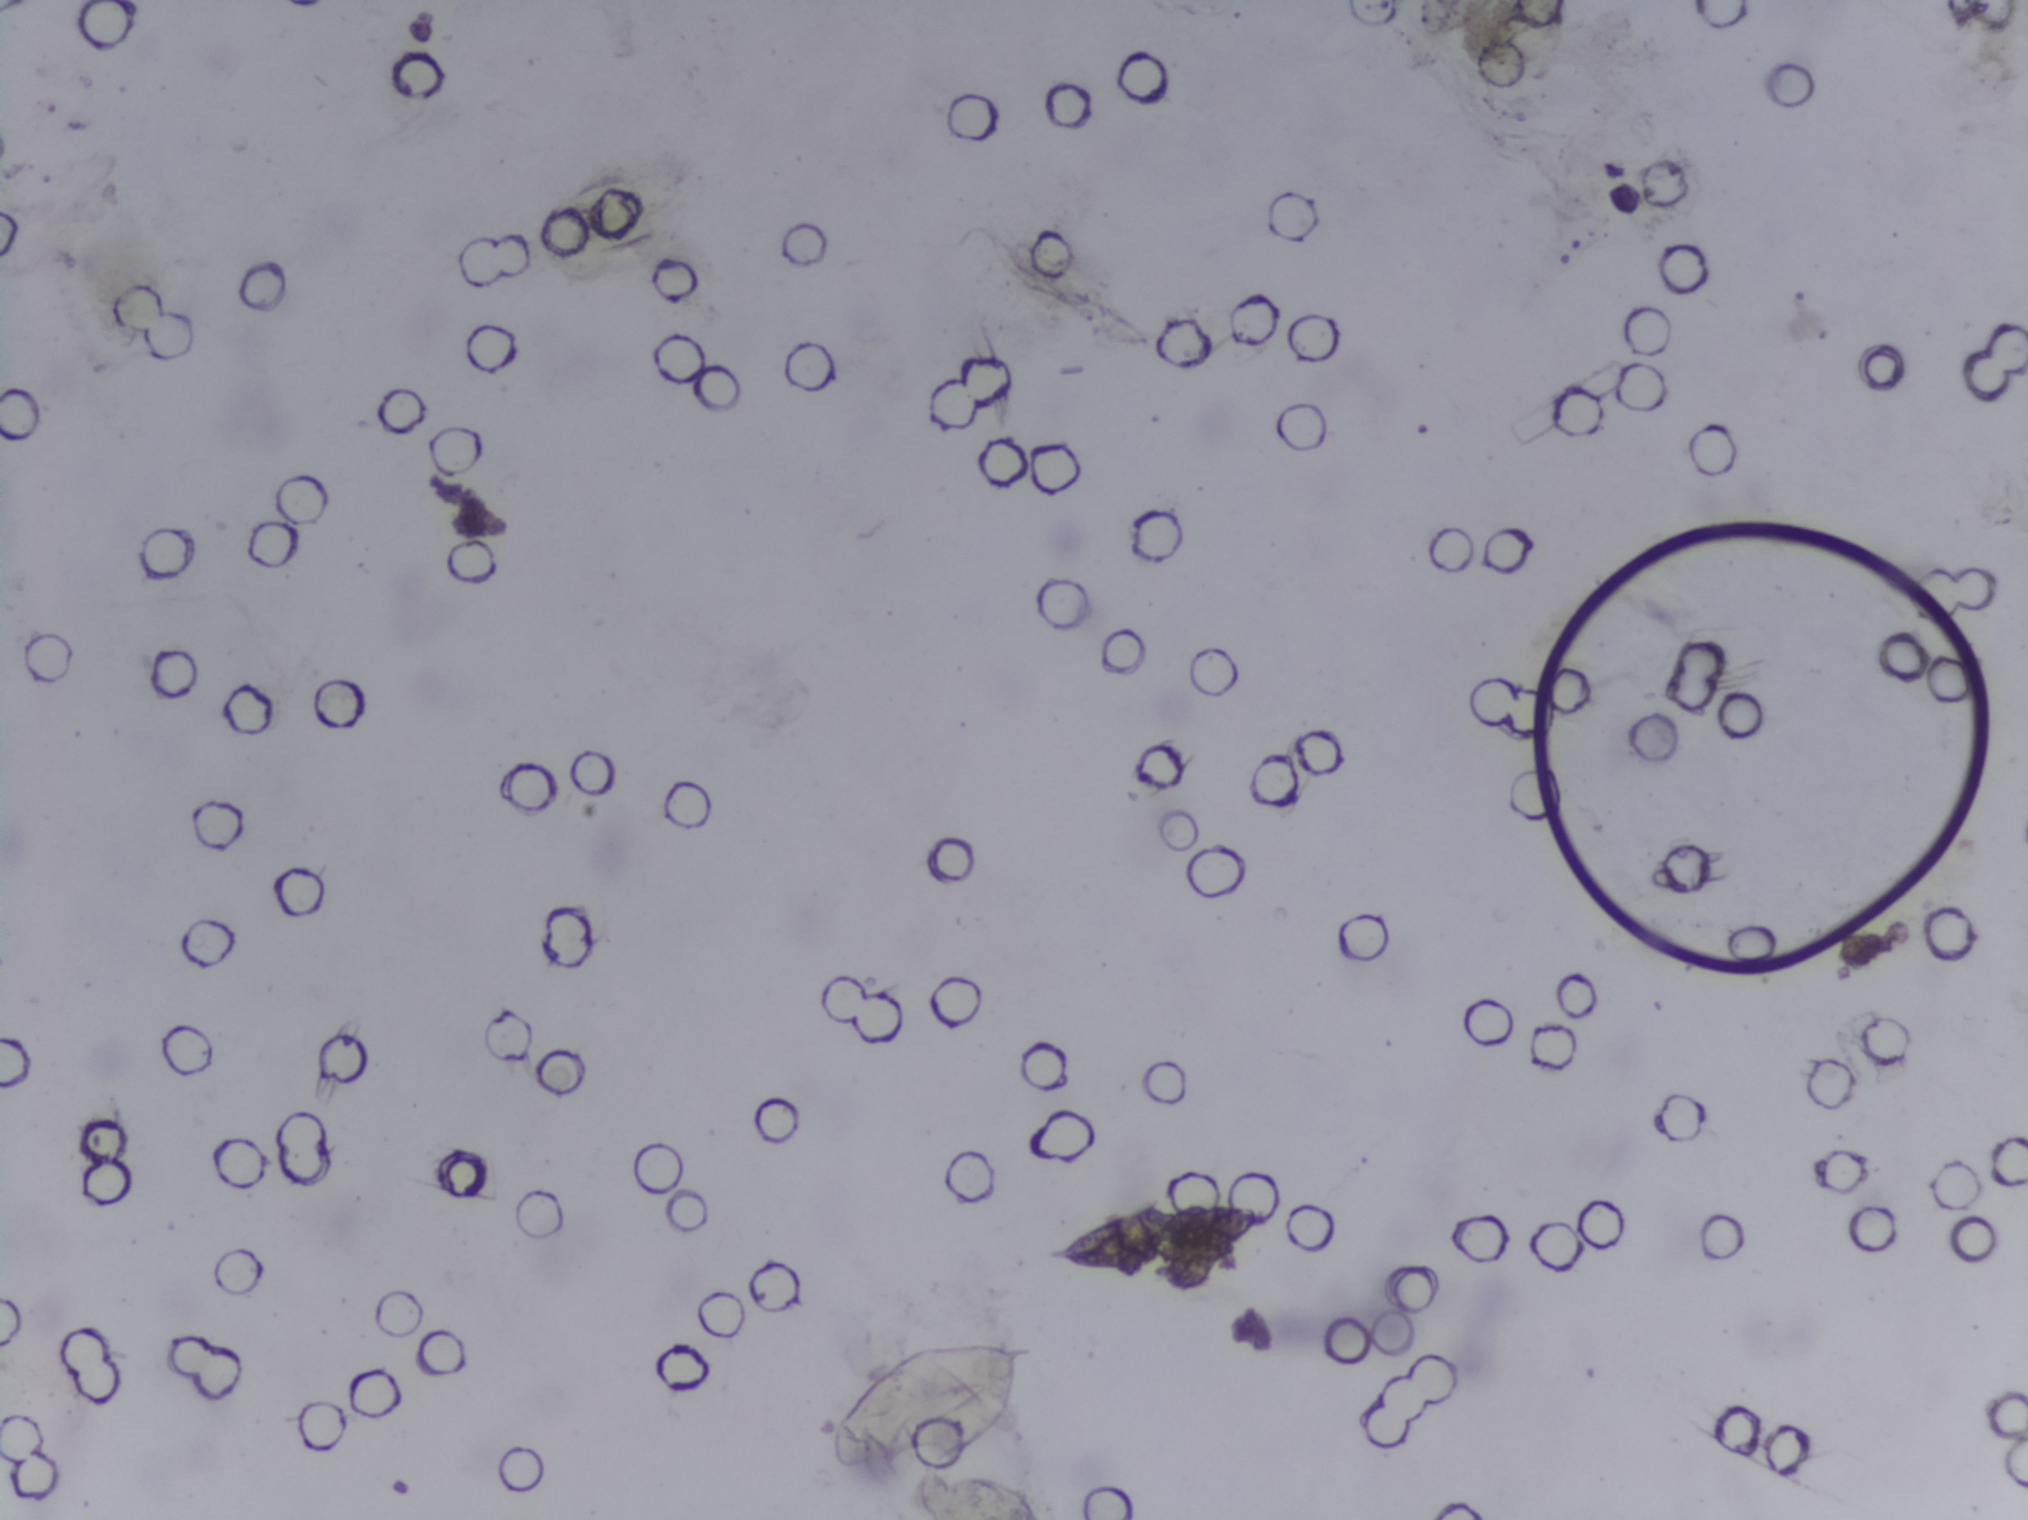
Photomicrograph of a urine filtration membrane, 4× objective. Field of view: about 1.5 mm wide and 1.1 mm high.
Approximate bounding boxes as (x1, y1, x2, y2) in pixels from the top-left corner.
Schistosoma egg areas, outlined: (823, 1332, 1036, 1479). Eggs that touch can end up inside the same outlined area.